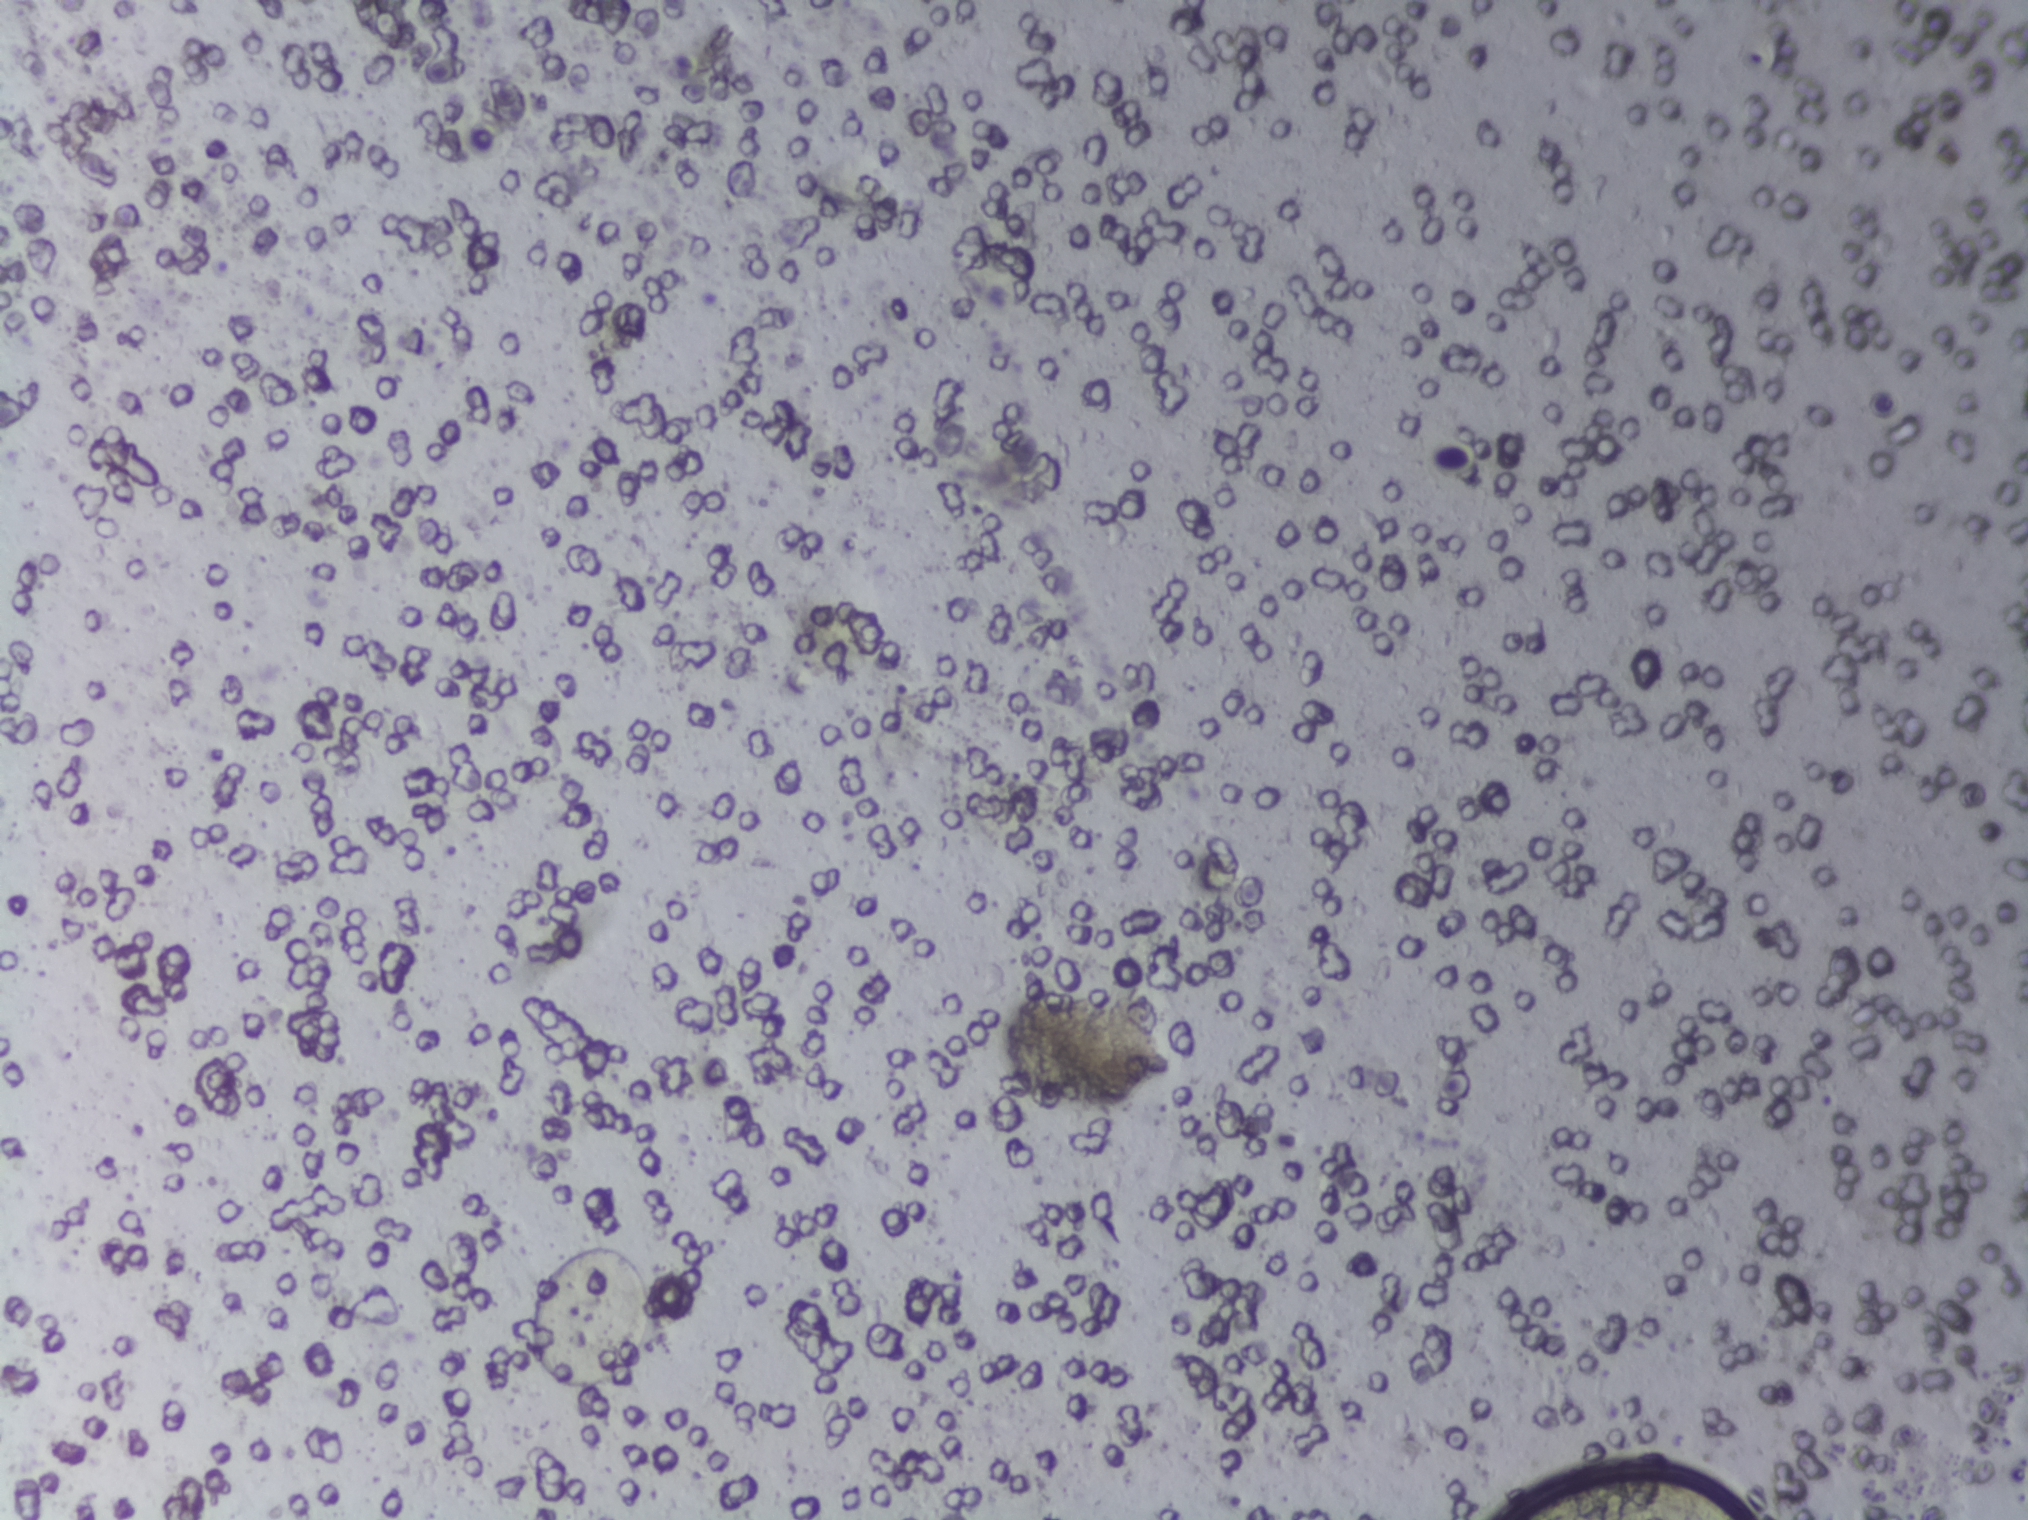
One field of view of a urine filter membrane, 4× objective, 2028 × 1520 pixels.
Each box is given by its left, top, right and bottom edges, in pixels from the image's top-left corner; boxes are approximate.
Schistosoma eggs, outlined areas: (left=1504, top=1473, right=1749, bottom=1519) (reaching the bottom edge of the frame). A single outlined area may contain several eggs. Any one outlined egg may, rarely, be S. mansoni rather than S. haematobium.